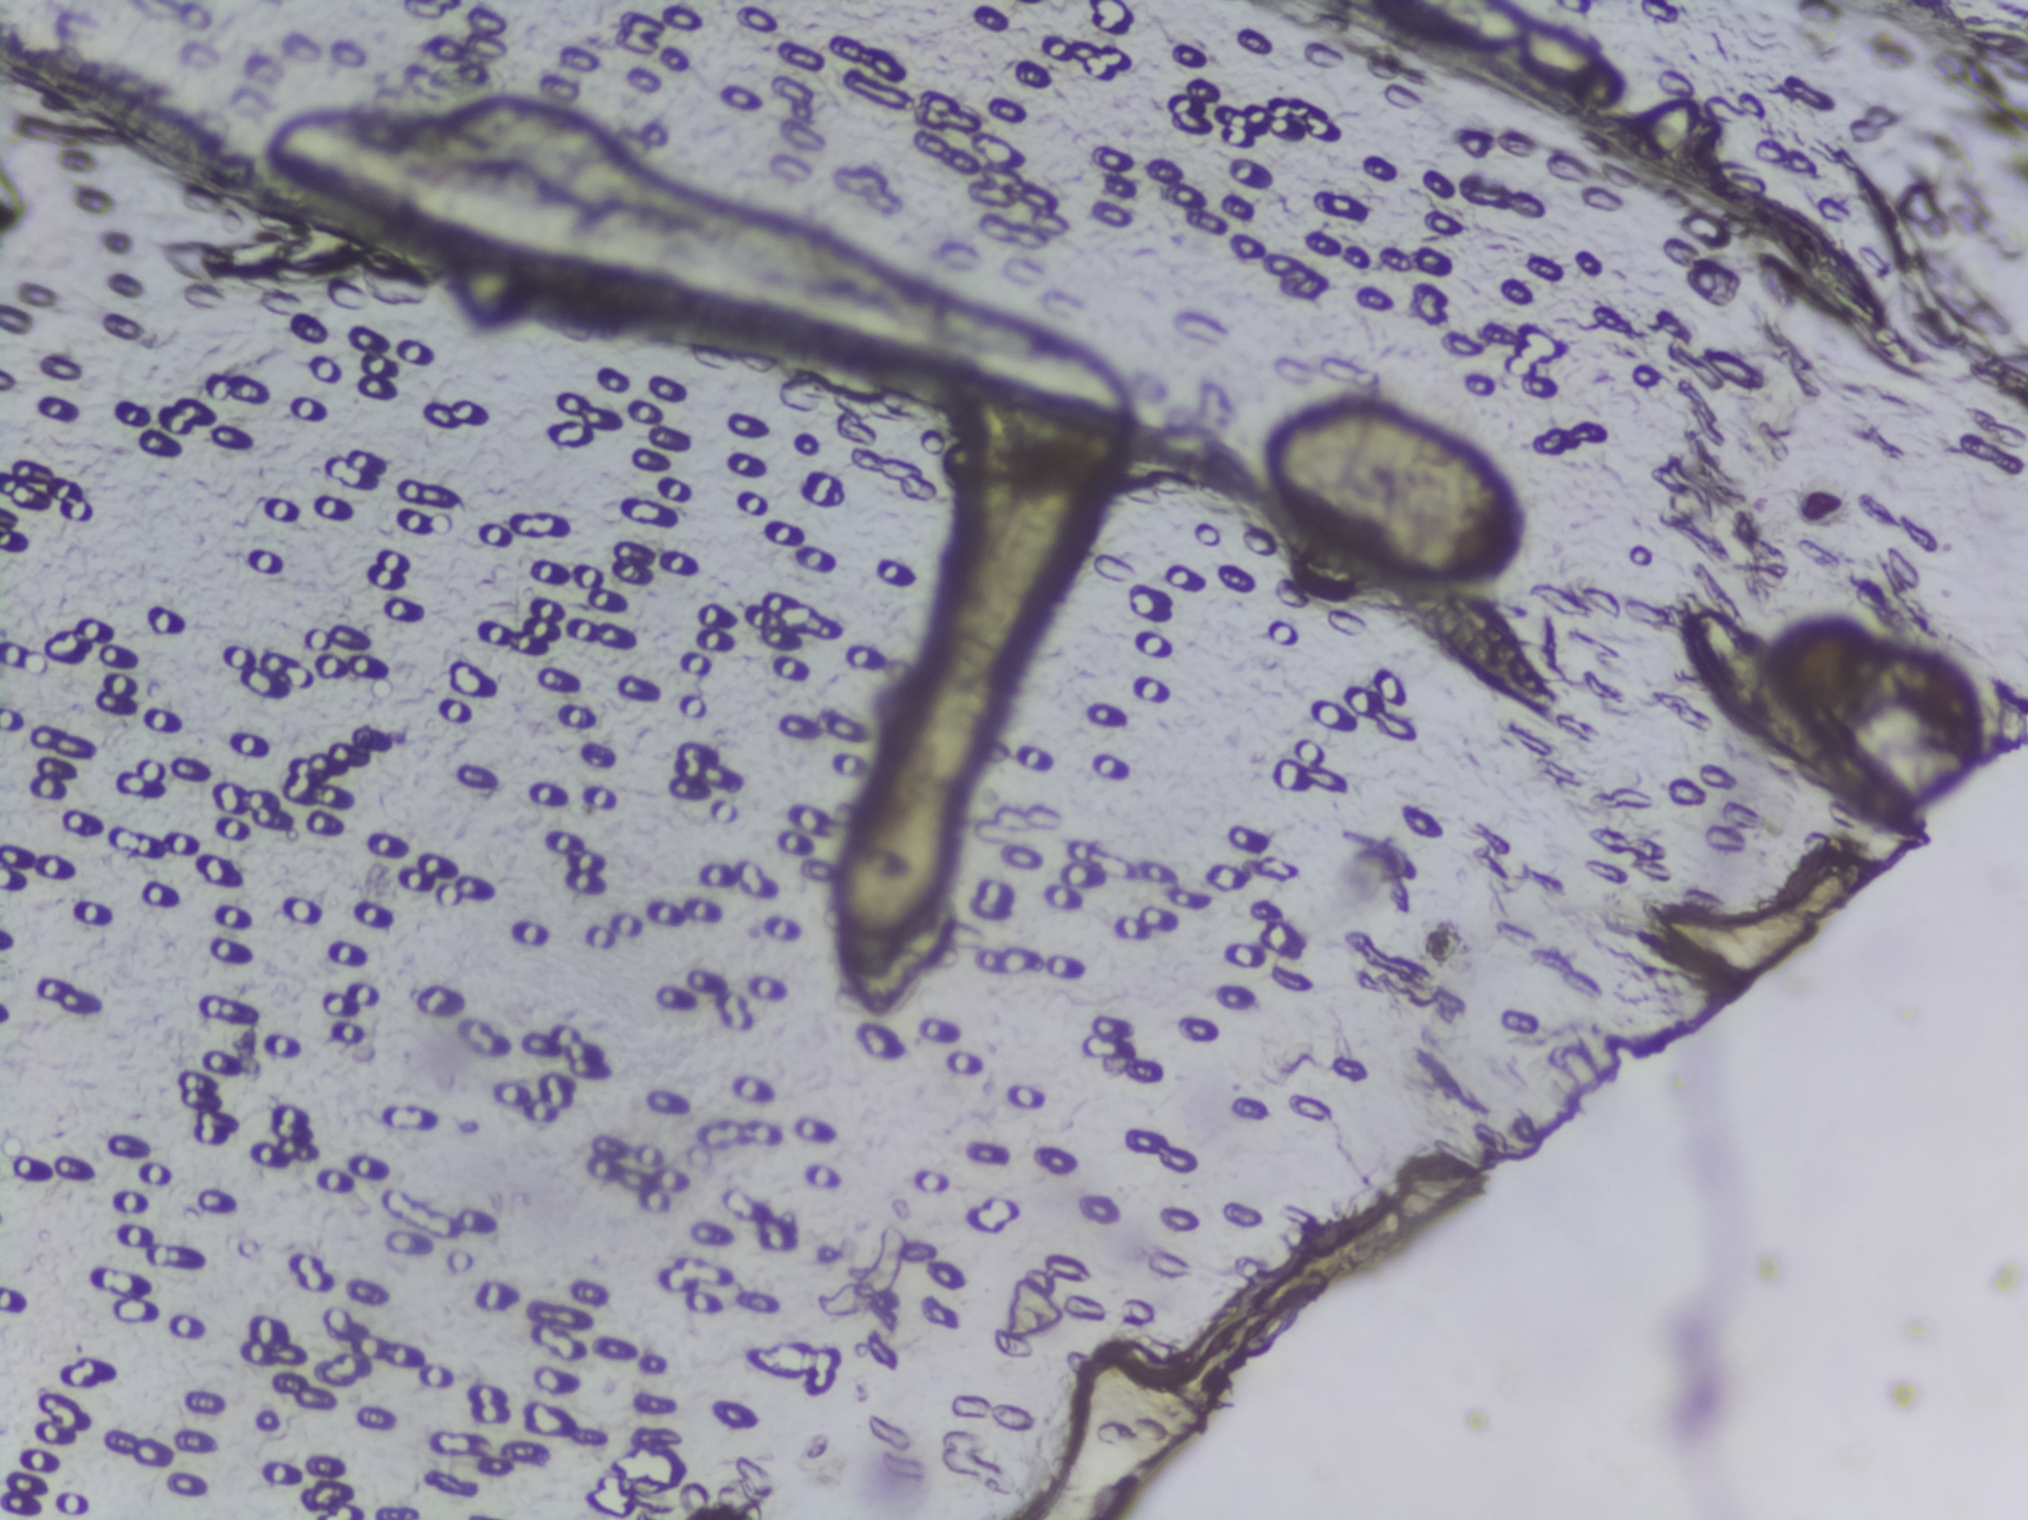
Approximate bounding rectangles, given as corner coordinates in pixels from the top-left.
No area of this image was outlined as a Schistosoma egg.
One field of view of a urine filter membrane, 4× objective, 2028 × 1520 pixels. The field of view is about 1.5 mm × 1.1 mm.